One field of view of a urine filter membrane, 4× objective, 2028 × 1520 pixels.
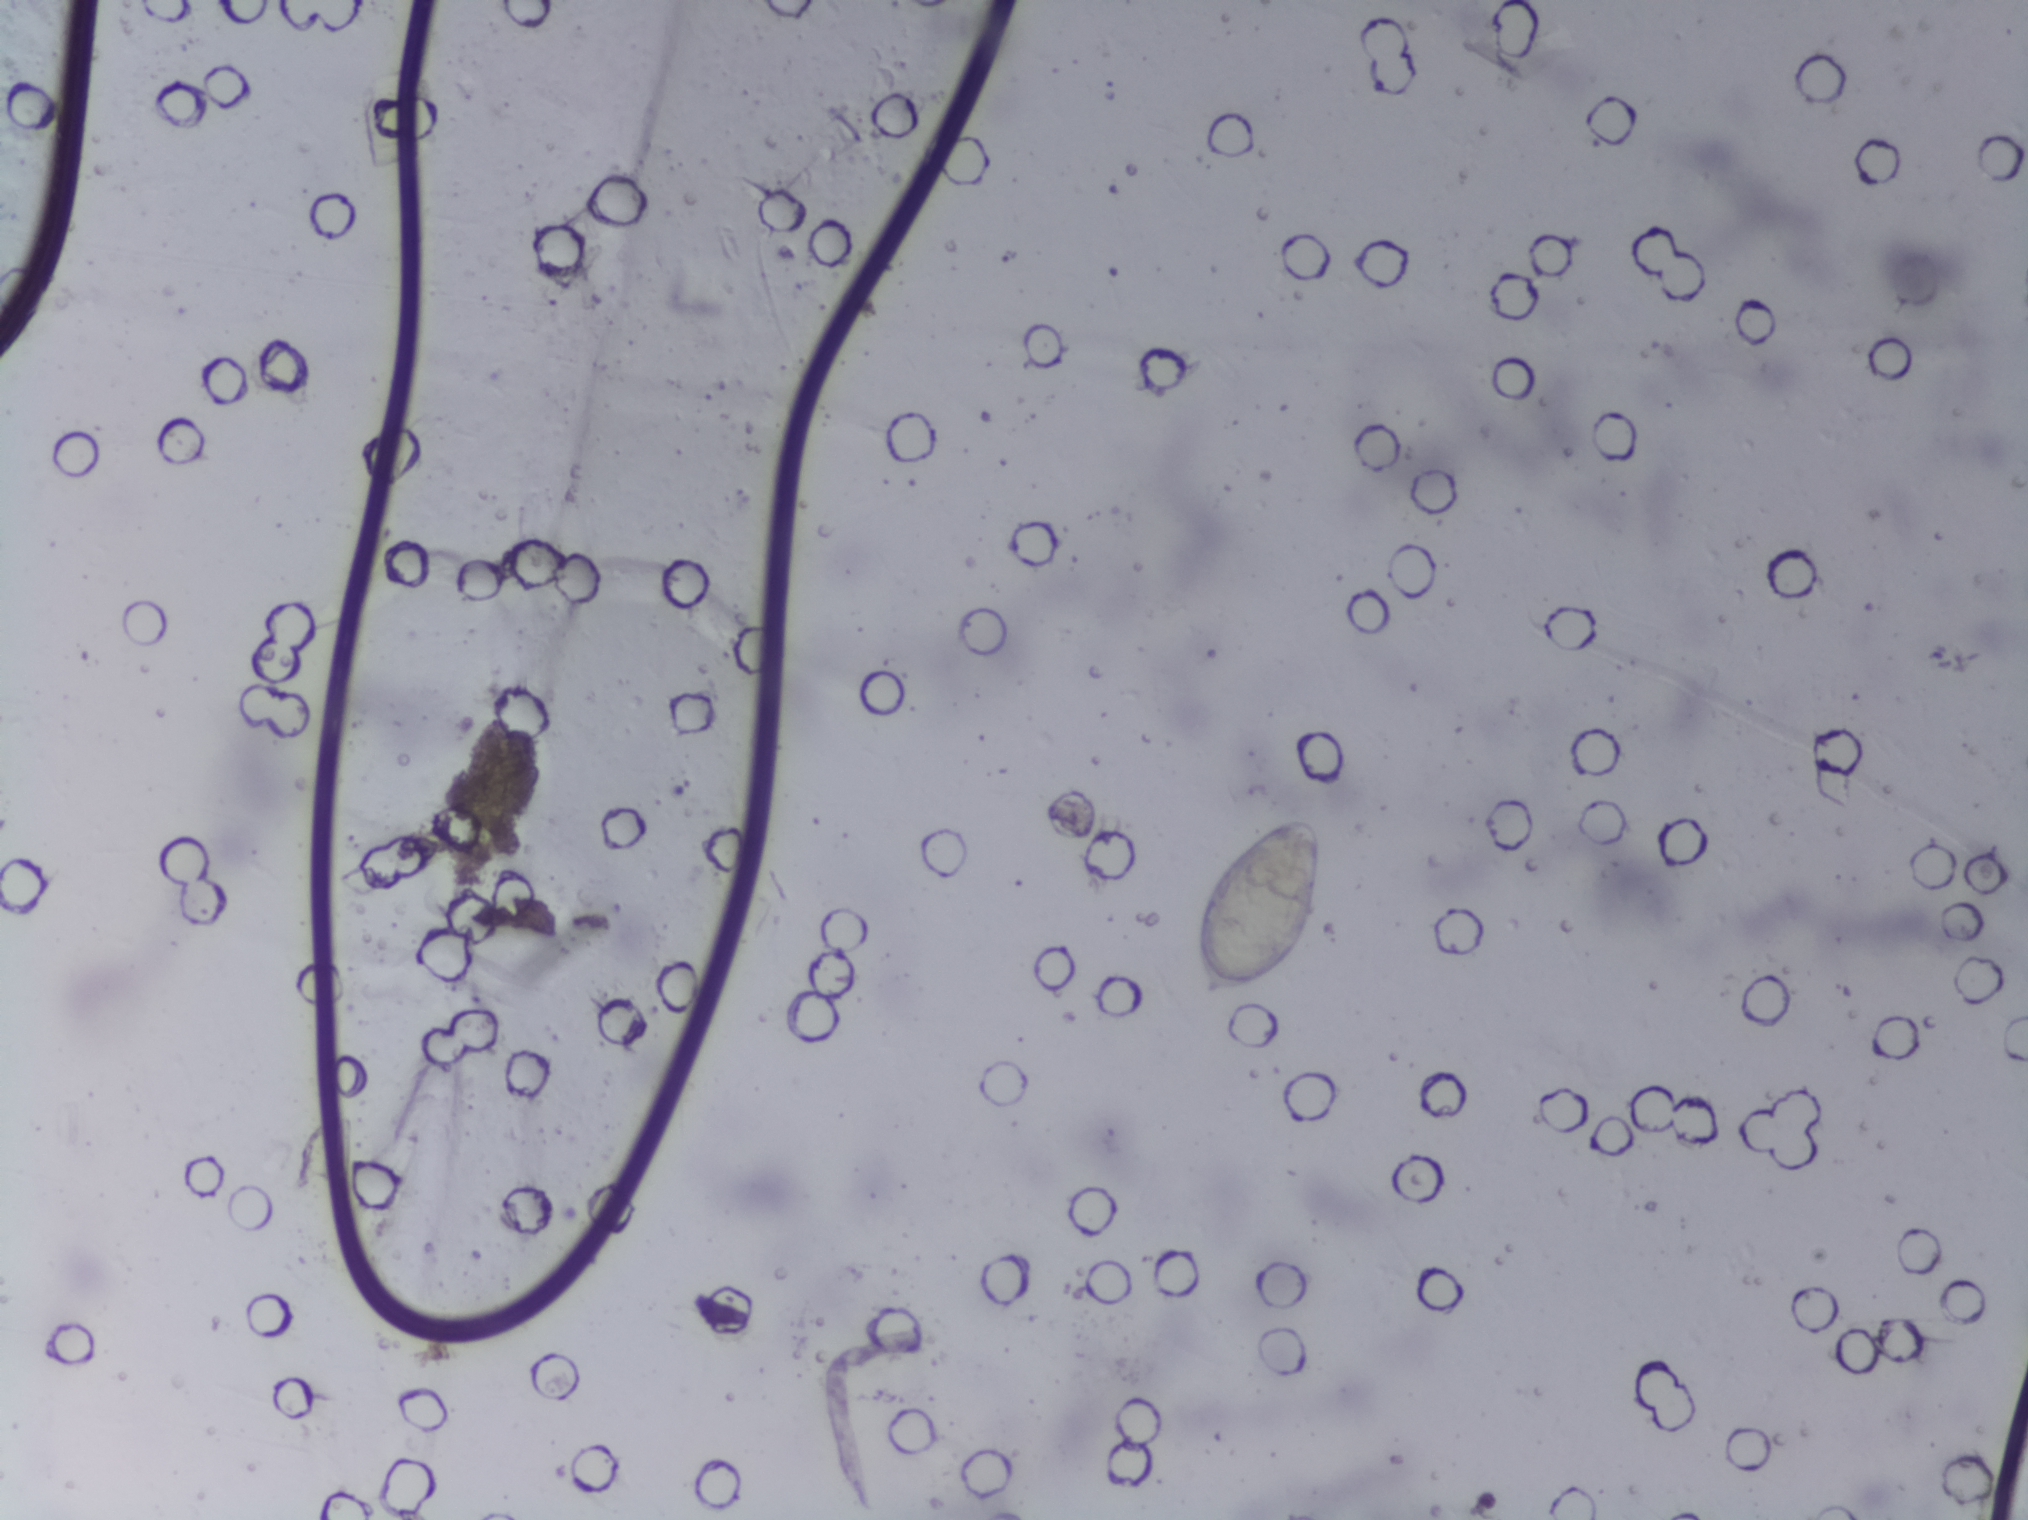
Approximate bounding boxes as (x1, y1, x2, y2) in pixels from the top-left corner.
Schistosoma egg areas, outlined: (1194, 816, 1325, 1006). A single outlined area may contain several eggs.